Photograph from an automated digital microscope: urine filter membrane, 4× objective.
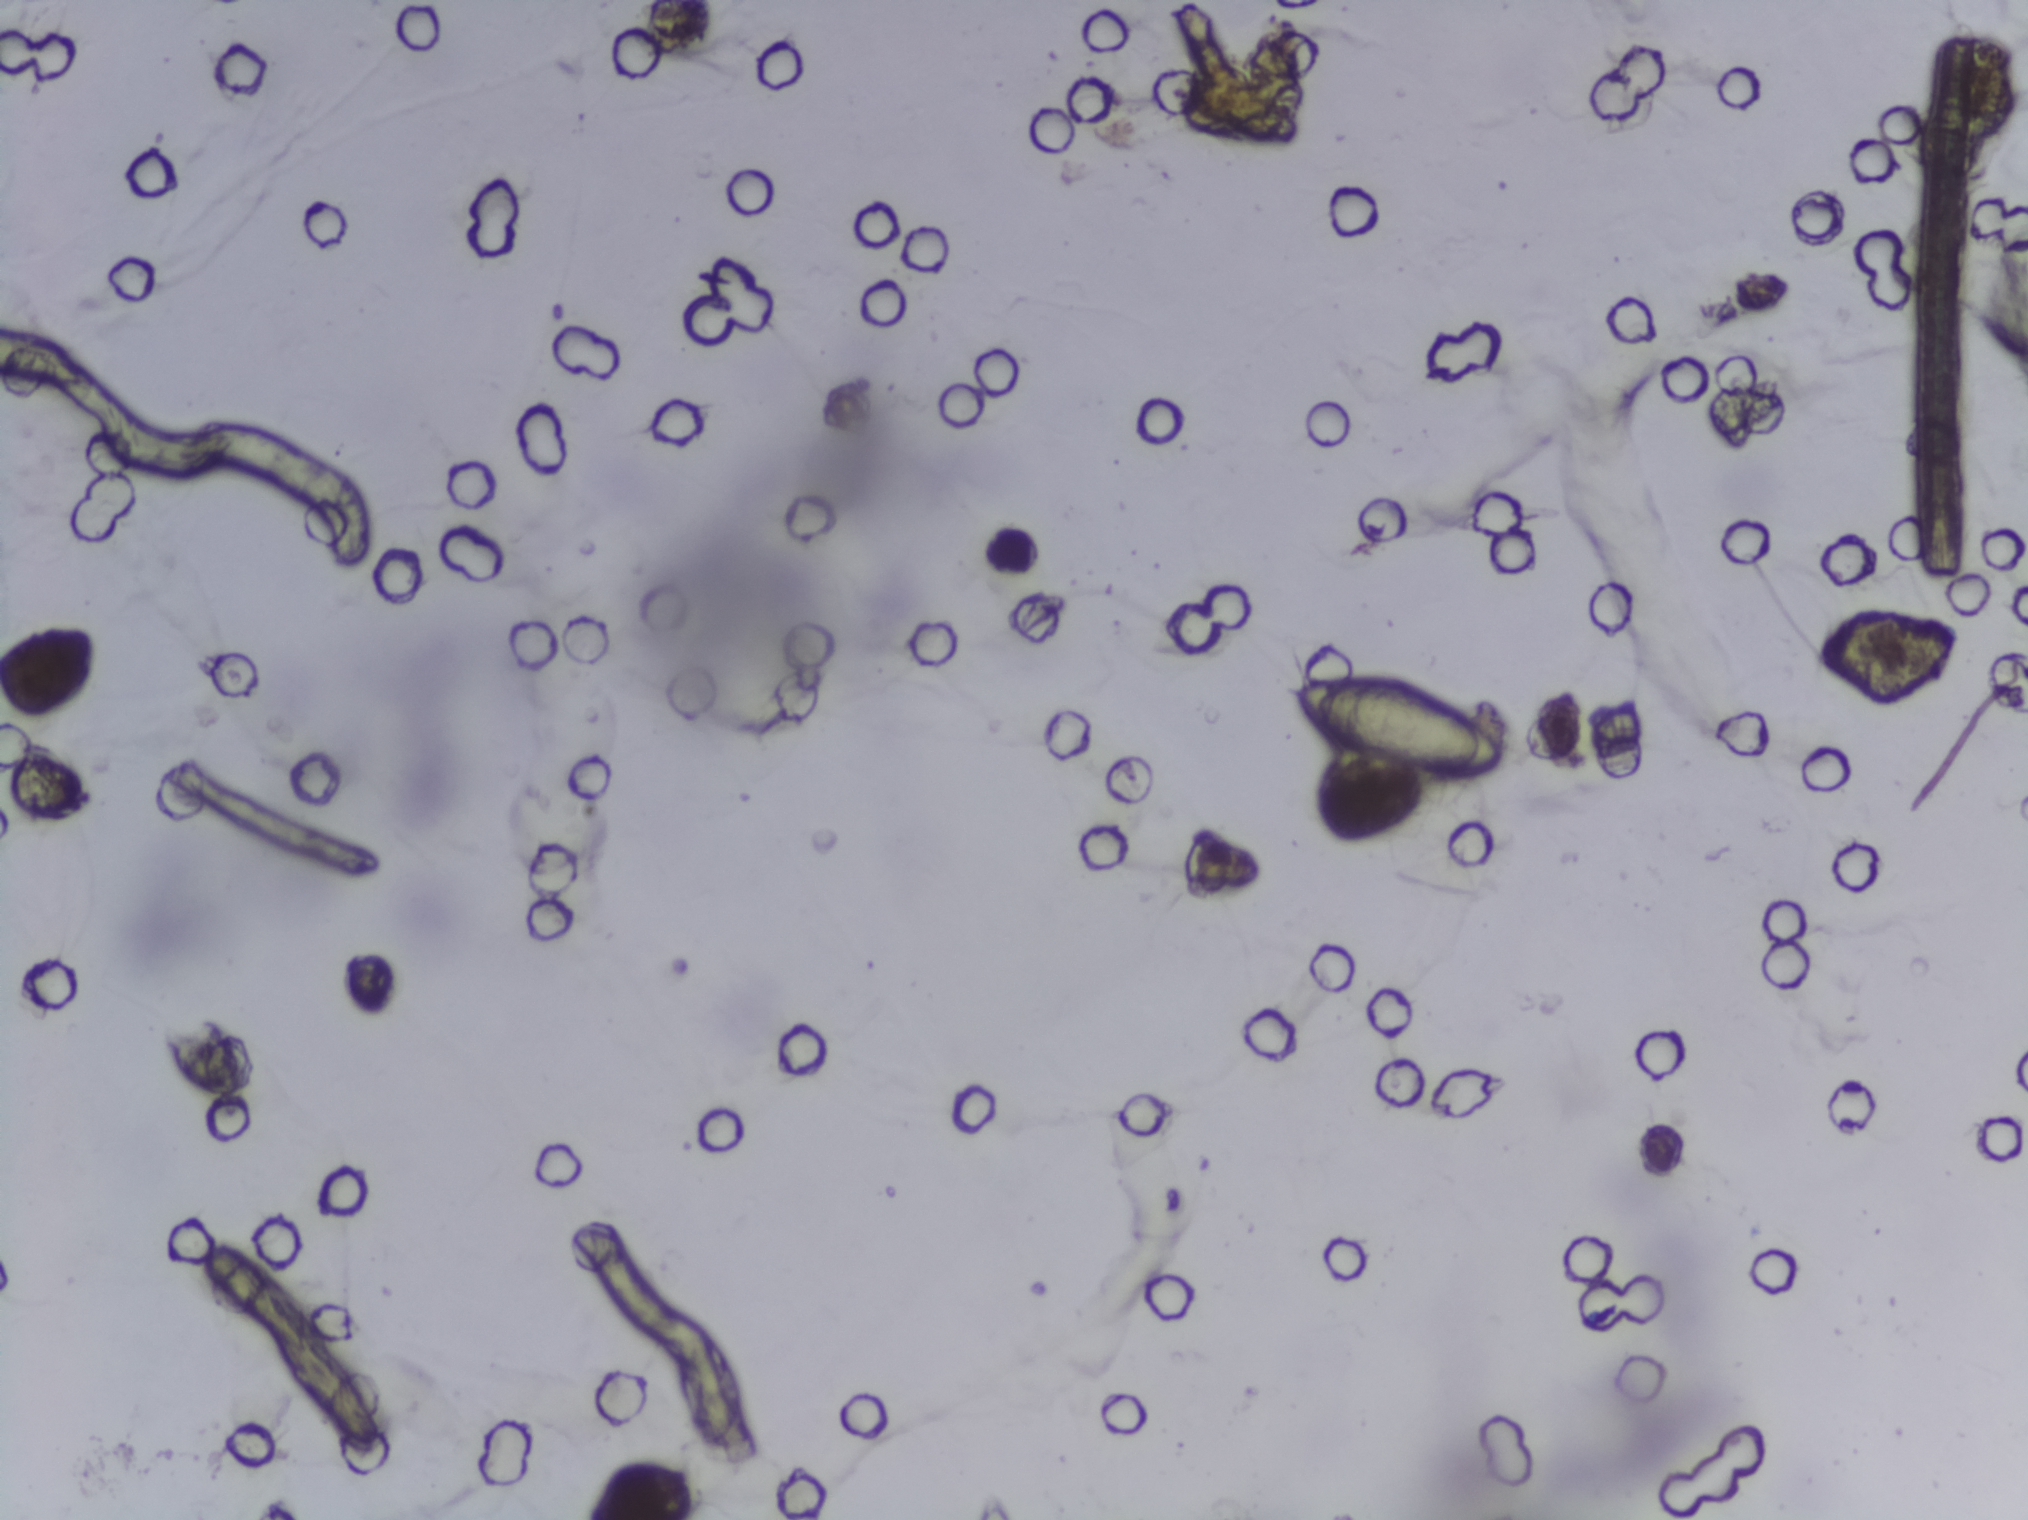
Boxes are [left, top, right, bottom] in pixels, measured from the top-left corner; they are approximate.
Findings: one area outlined as Schistosoma eggs. Location: [1274, 673, 1505, 786]. The marked pixels themselves, not the box around them, cover about 0.6% of the image. A single outlined area may contain several eggs.